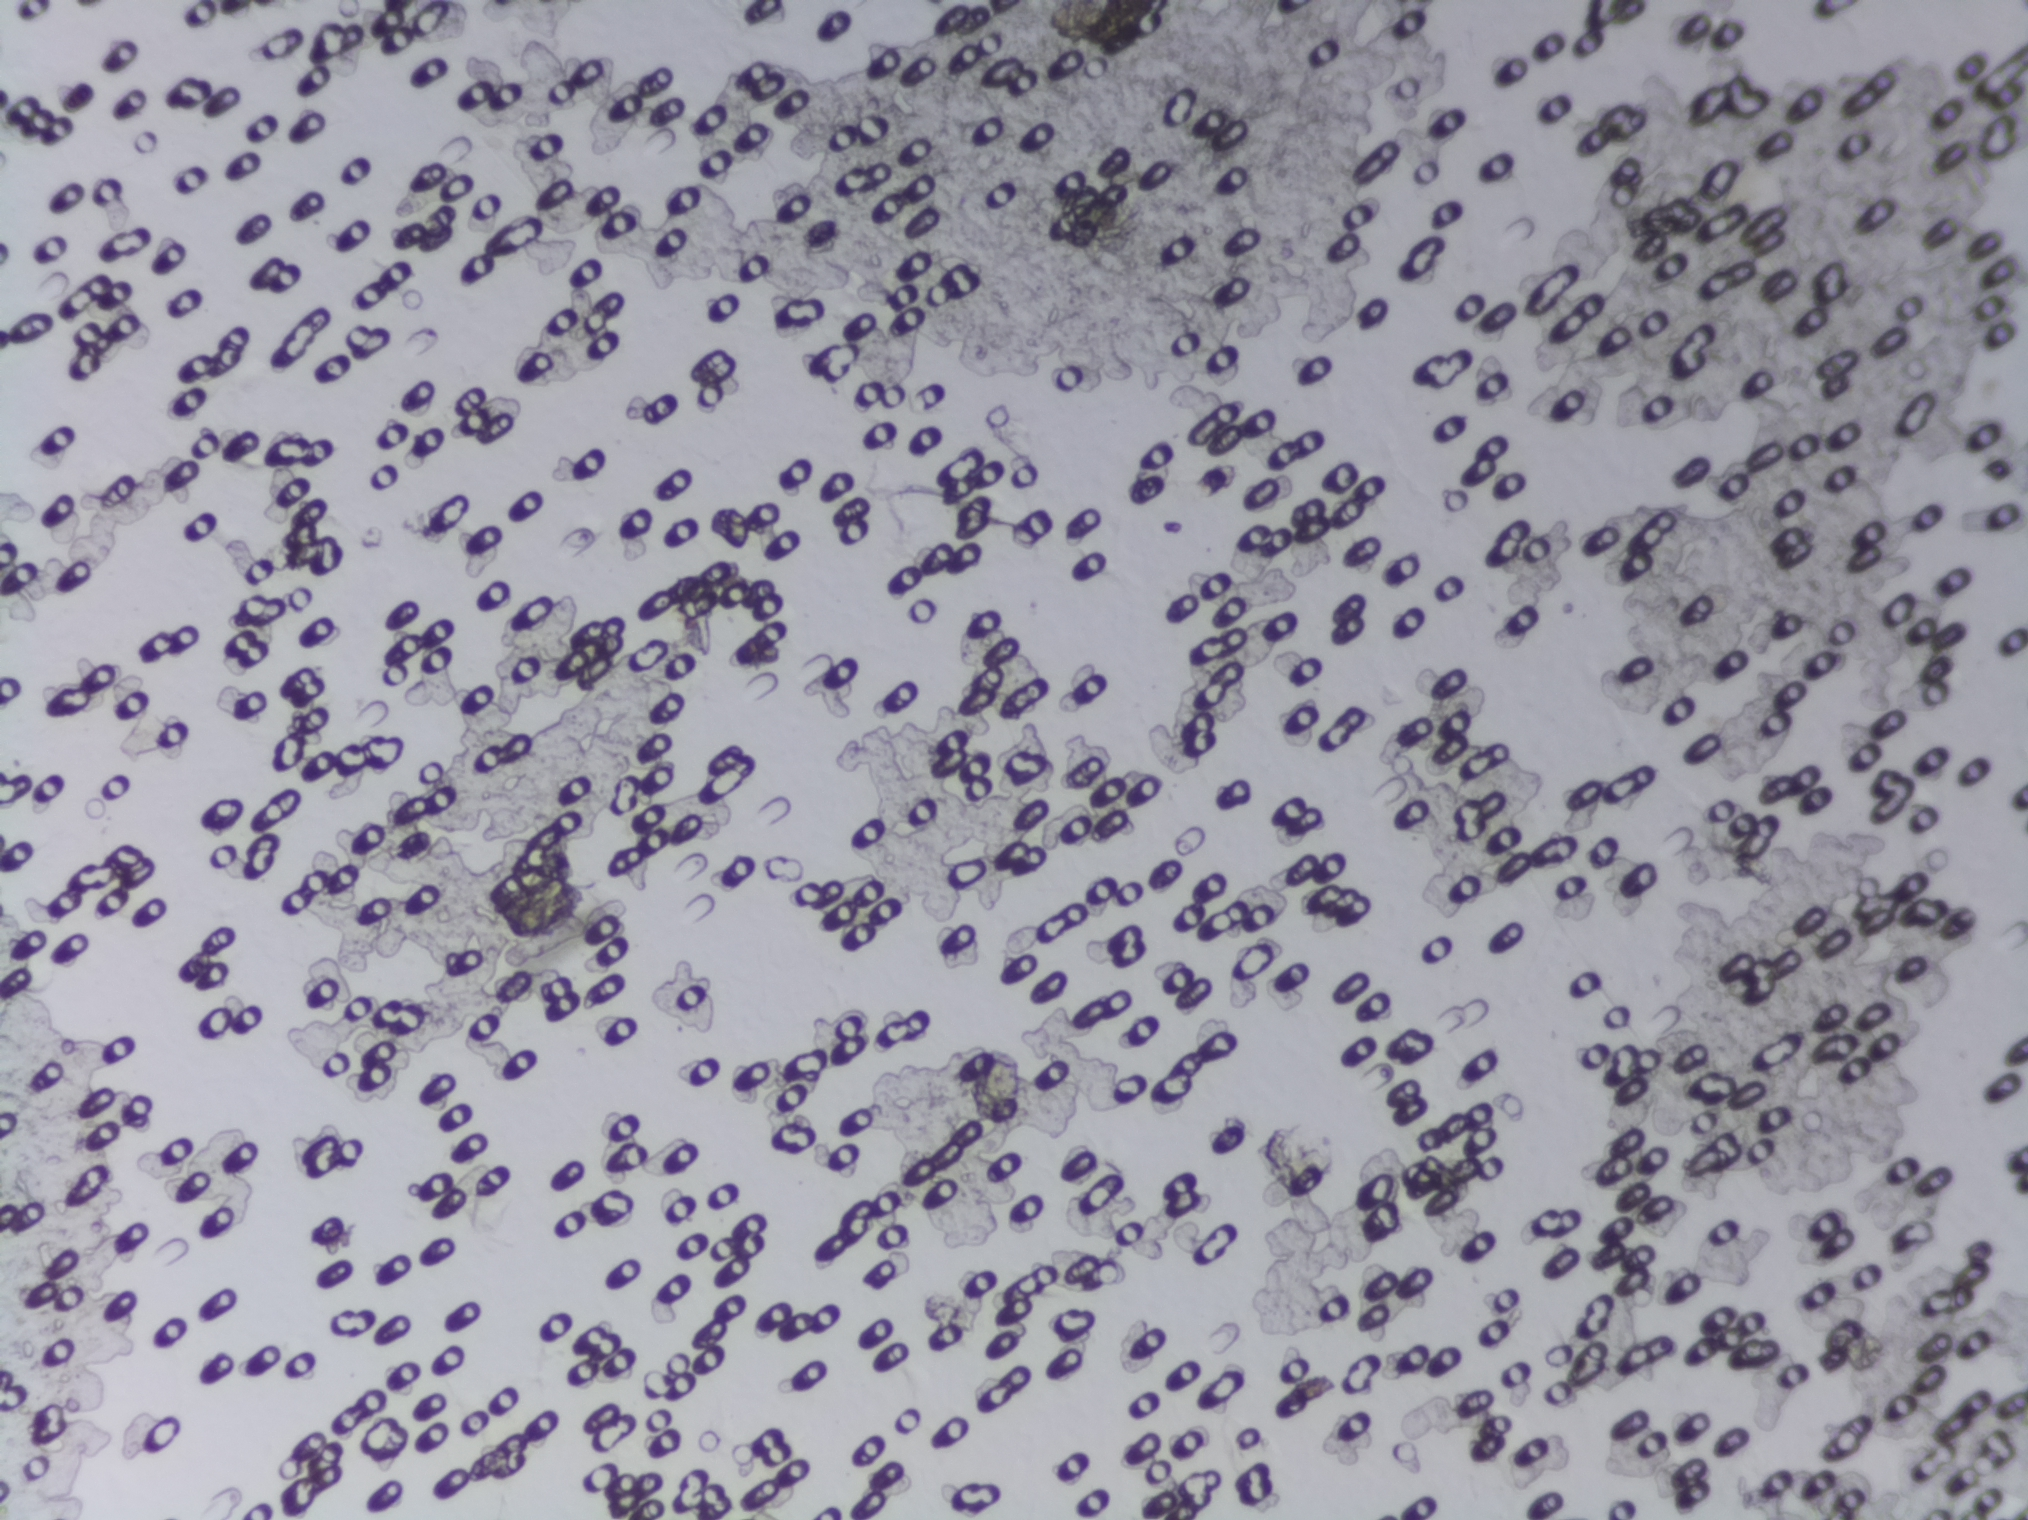
Photomicrograph of a urine filtration membrane, 4× objective. Field of view: about 1.5 mm wide and 1.1 mm high.
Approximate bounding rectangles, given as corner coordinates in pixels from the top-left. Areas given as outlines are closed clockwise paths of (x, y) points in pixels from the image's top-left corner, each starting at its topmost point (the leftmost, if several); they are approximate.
The expert annotation outlines no Schistosoma egg in this image.